Photomicrograph of a urine filtration membrane, 4× objective. The image covers about 1.5 × 1.1 mm of the membrane.
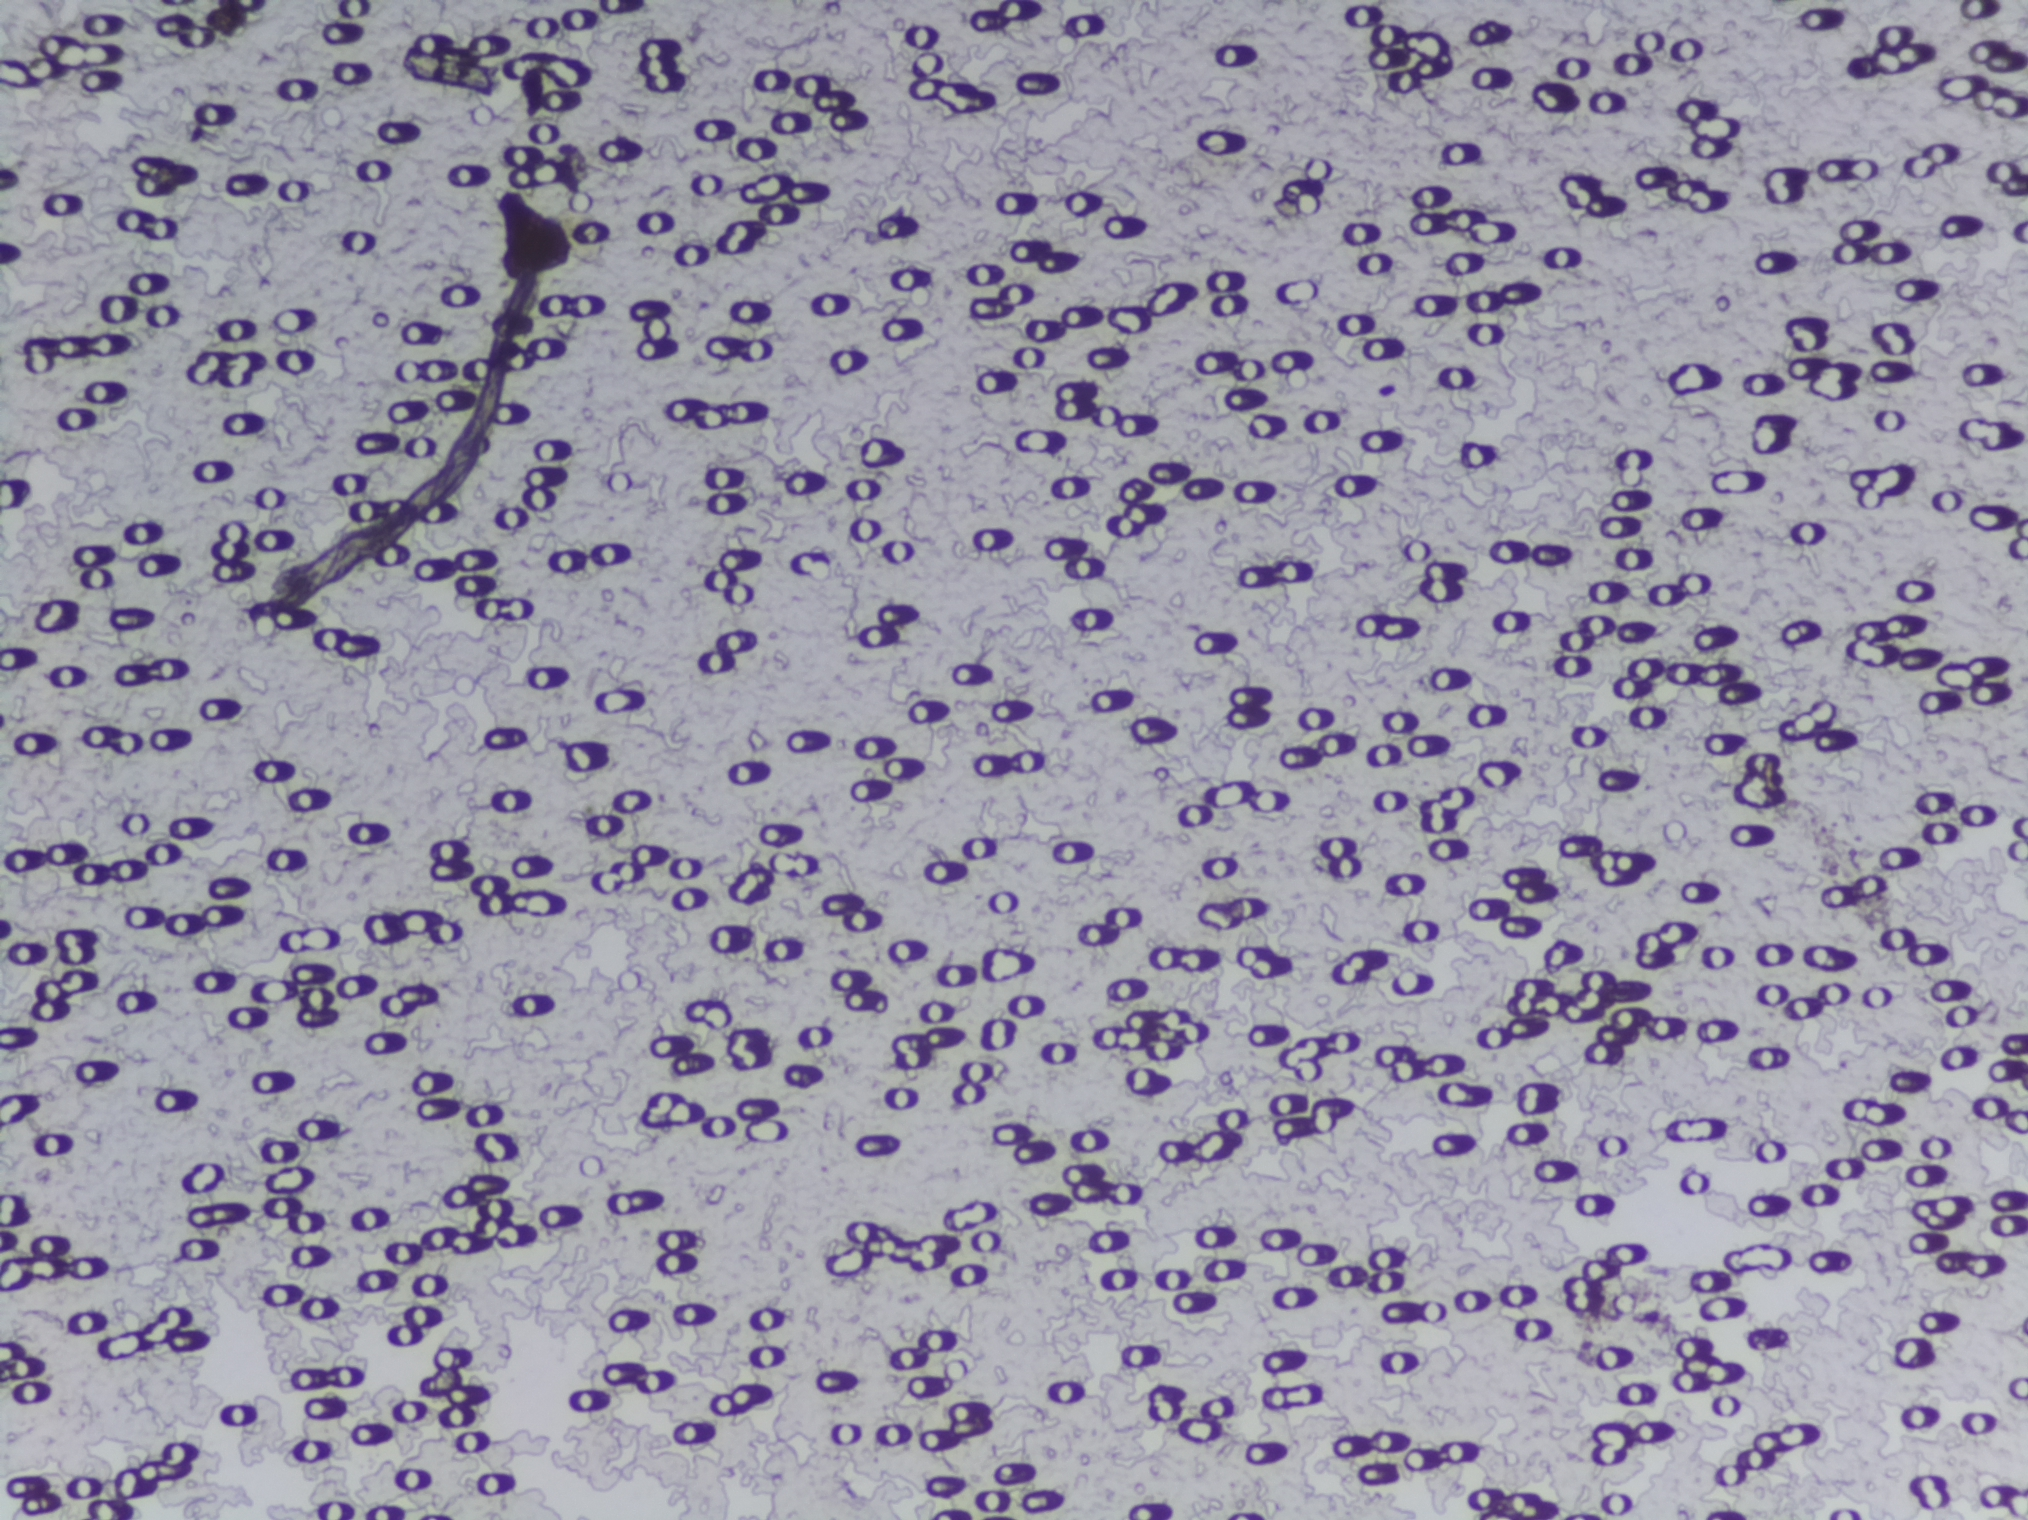
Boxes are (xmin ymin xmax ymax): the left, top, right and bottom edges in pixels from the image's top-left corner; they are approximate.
The expert annotation outlines no Schistosoma egg in this image.